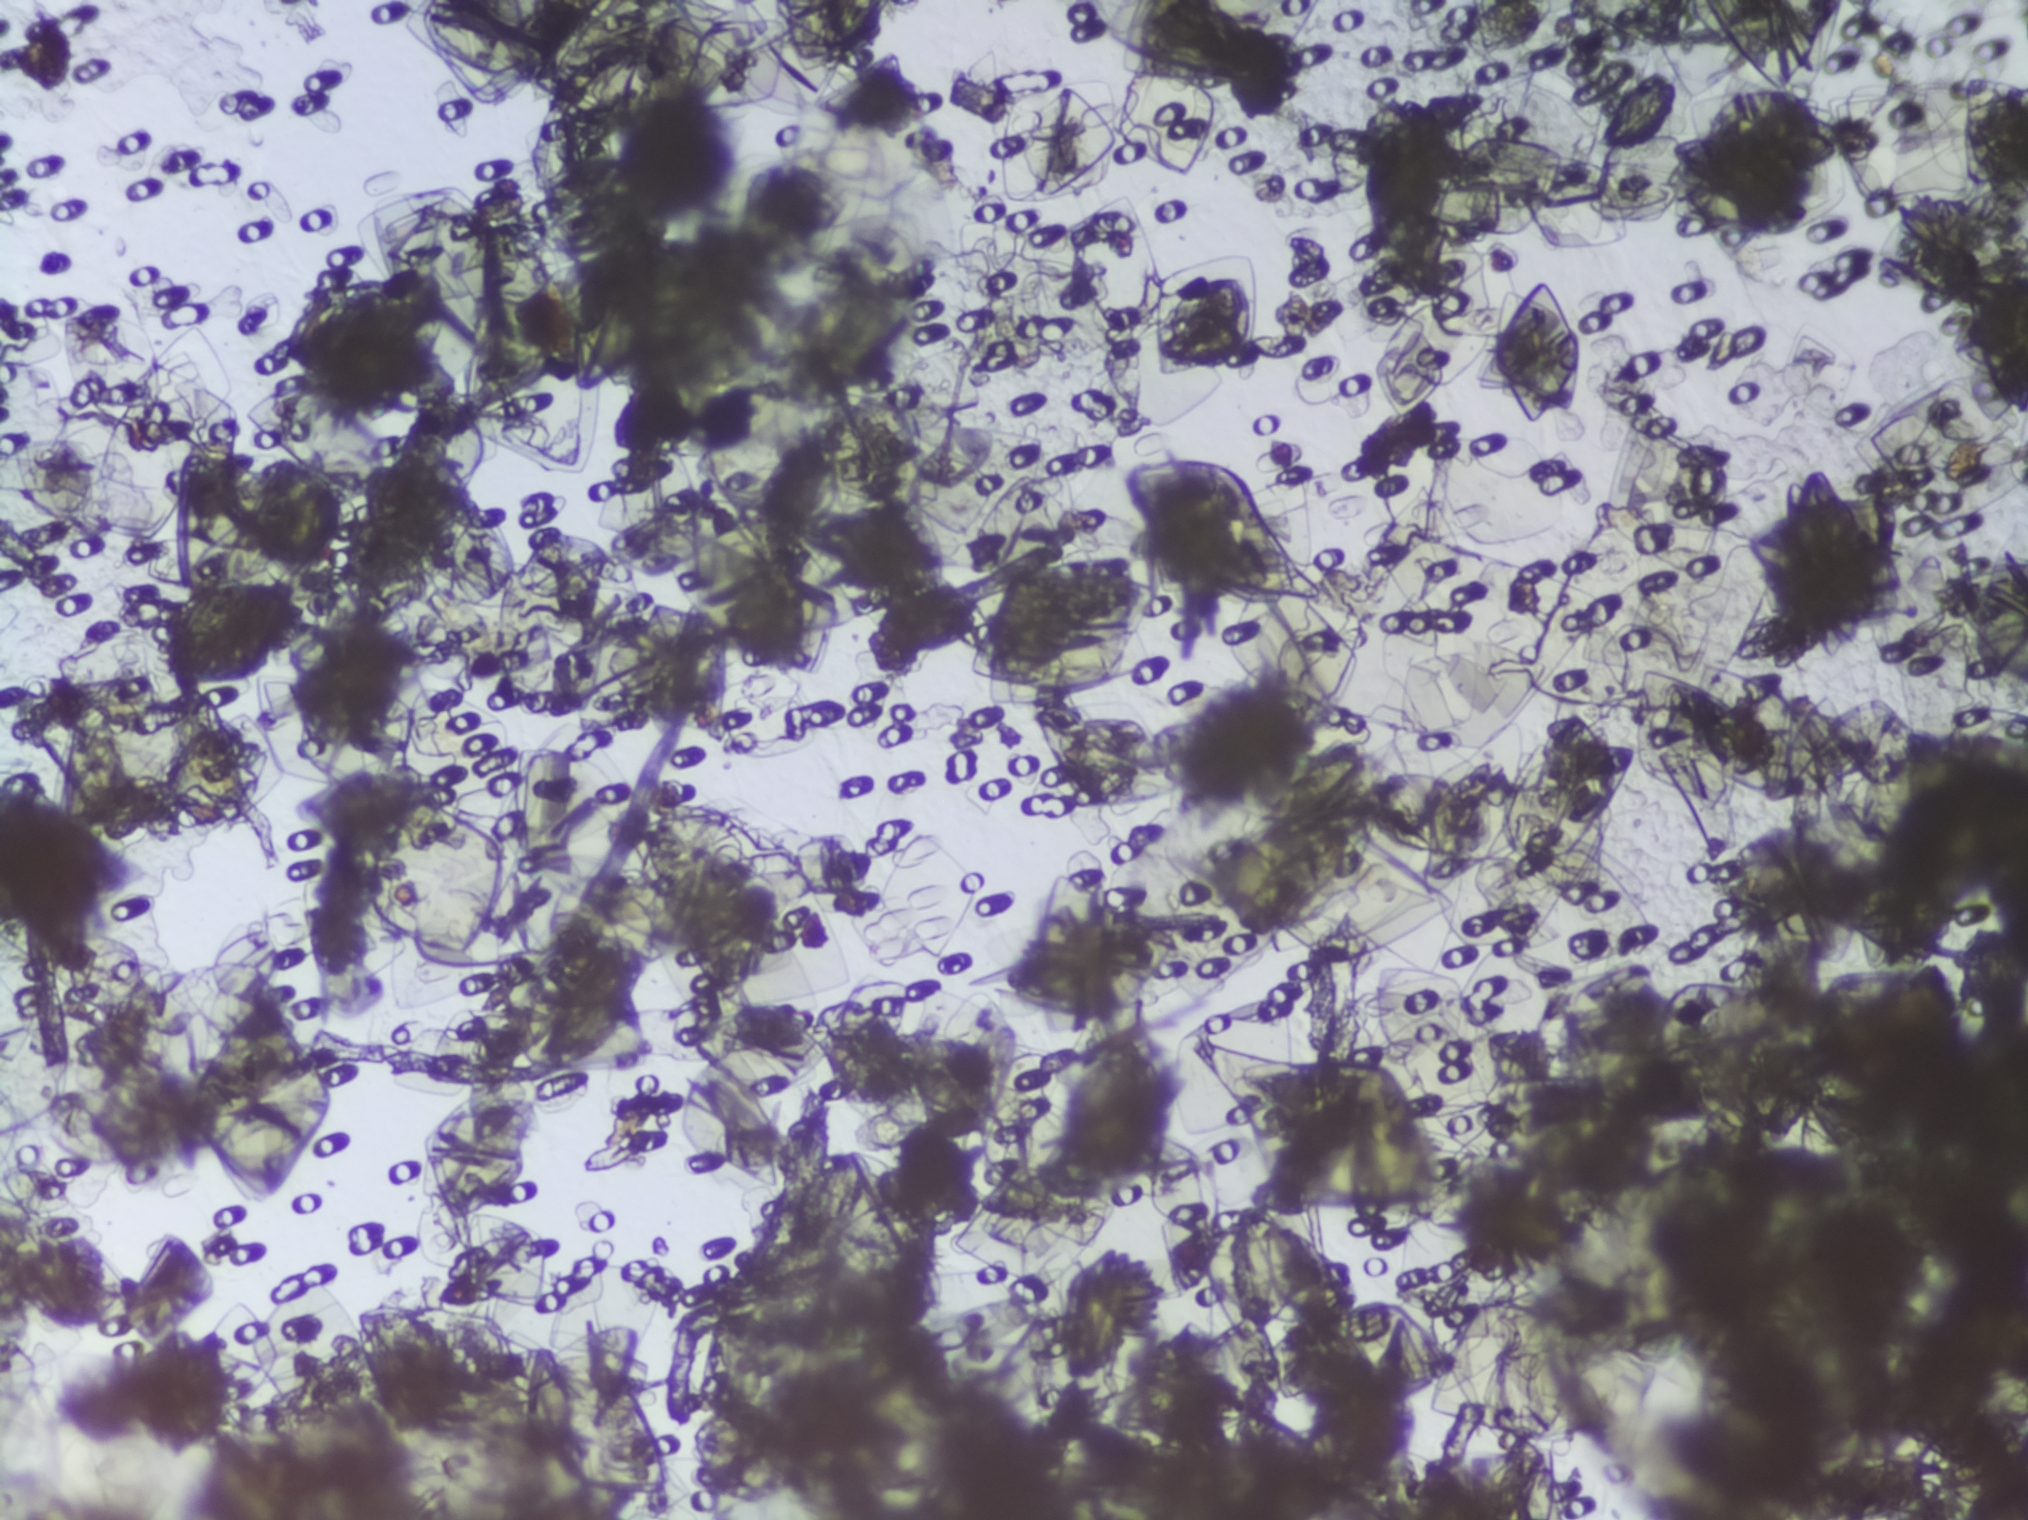
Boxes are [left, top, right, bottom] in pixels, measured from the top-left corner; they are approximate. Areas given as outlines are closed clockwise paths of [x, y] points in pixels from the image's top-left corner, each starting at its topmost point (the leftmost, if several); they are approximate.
The expert annotation marks no Schistosoma egg in this field of view.
Urine filter membrane photographed through a 4× microscope objective.